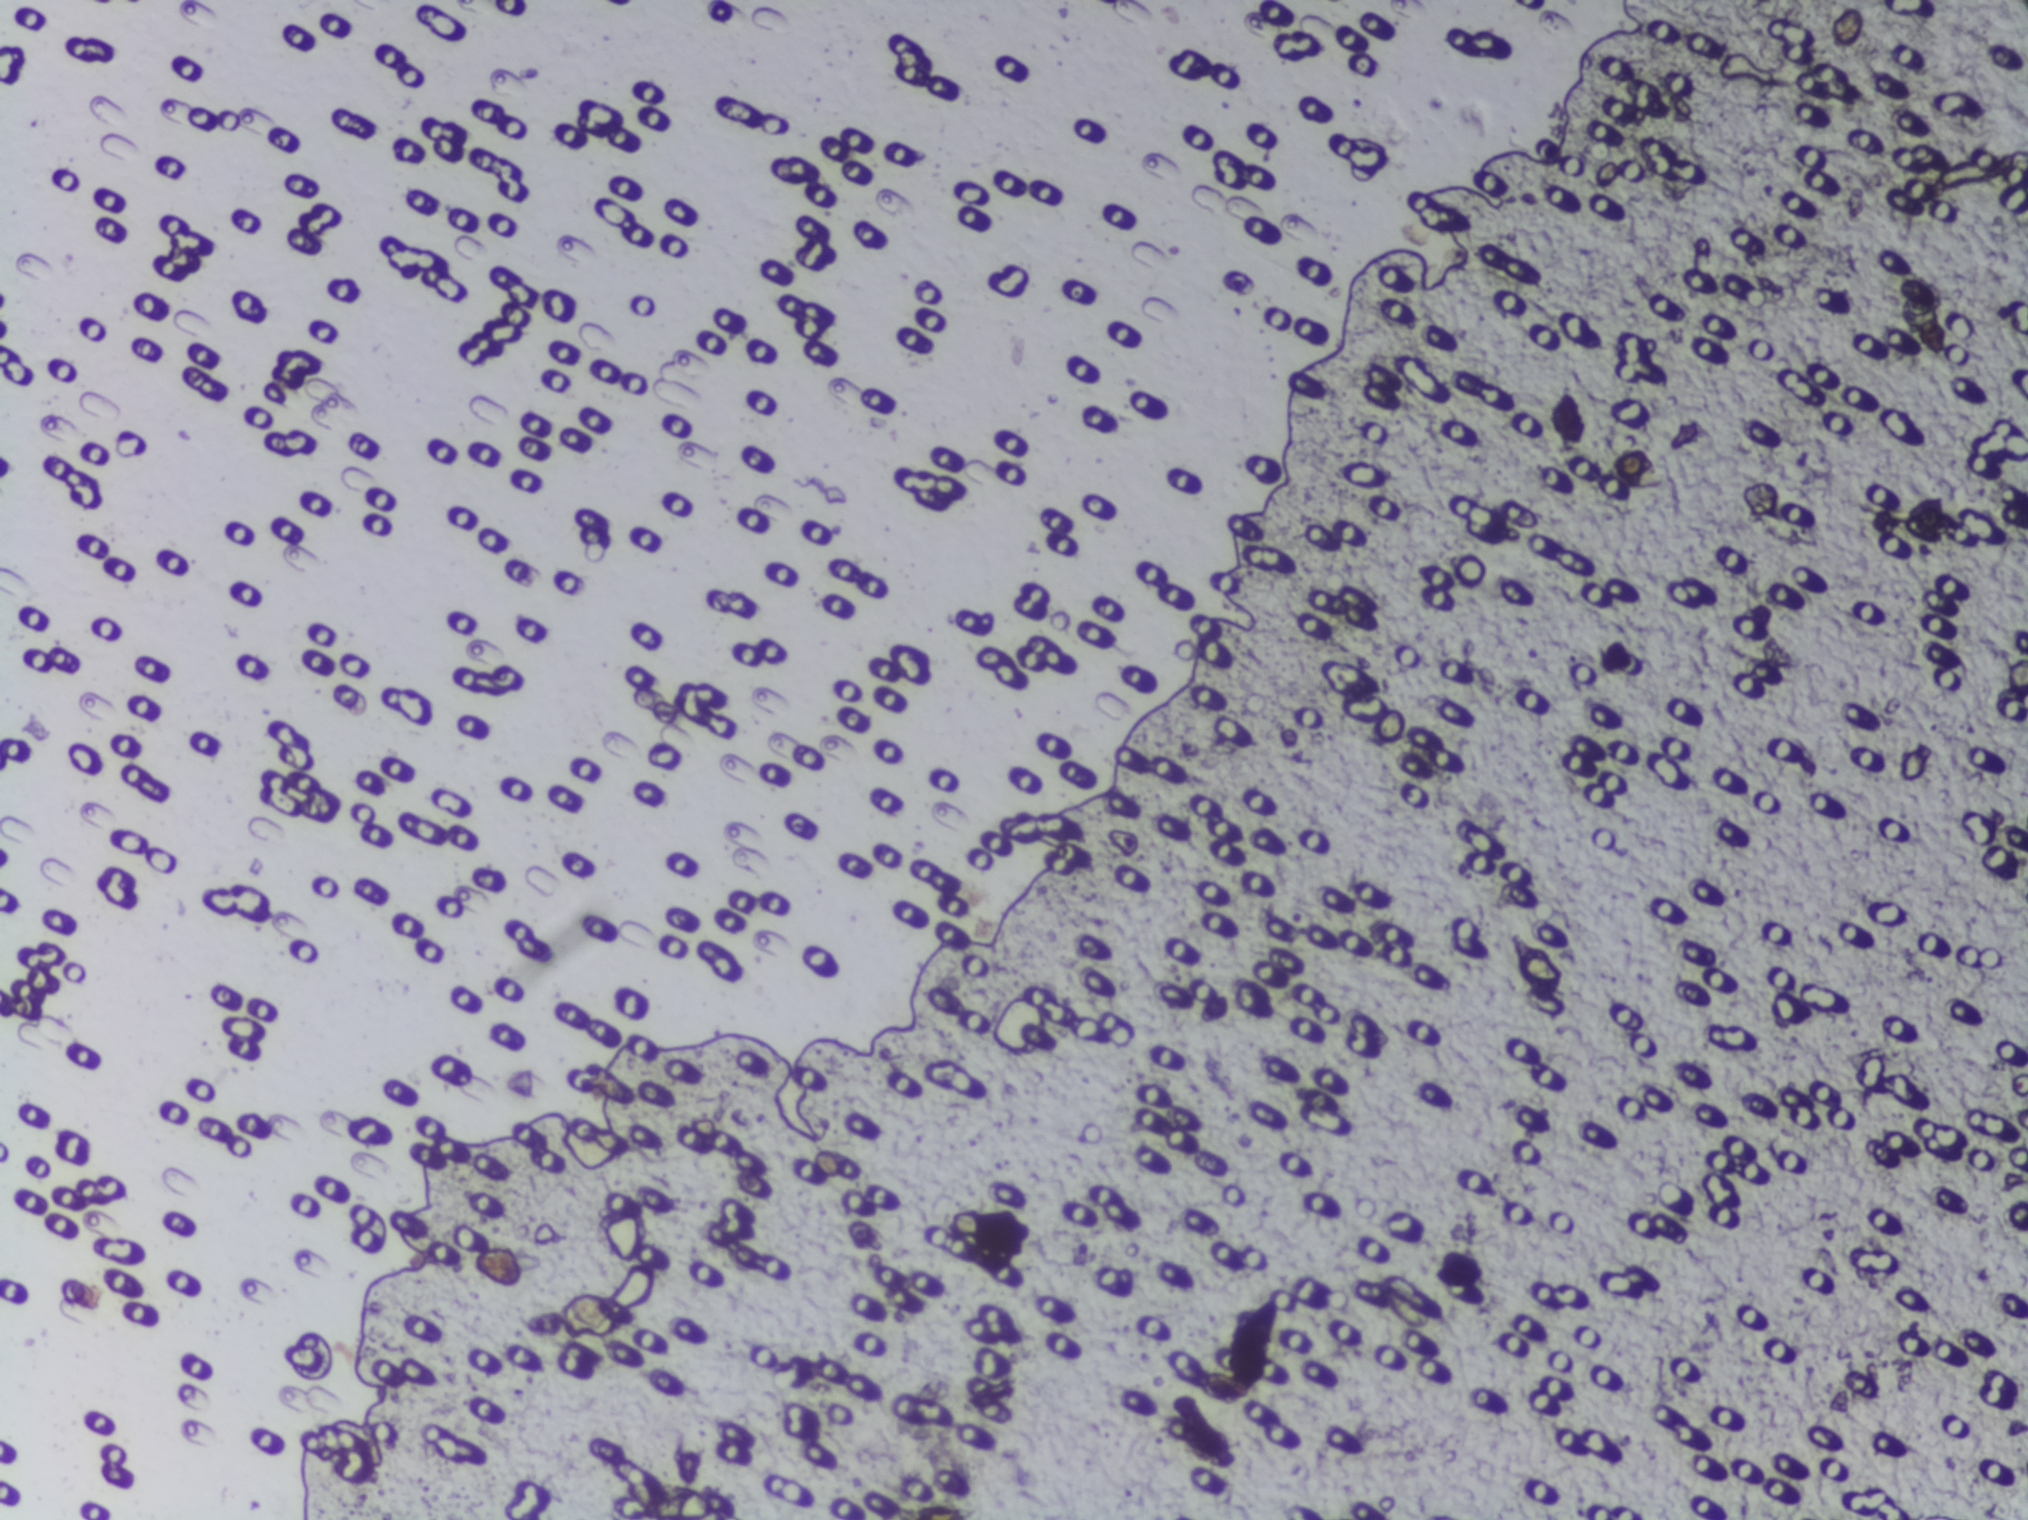
Photograph from an automated digital microscope: urine filter membrane, 4× objective. The field of view is about 1.5 mm × 1.1 mm.
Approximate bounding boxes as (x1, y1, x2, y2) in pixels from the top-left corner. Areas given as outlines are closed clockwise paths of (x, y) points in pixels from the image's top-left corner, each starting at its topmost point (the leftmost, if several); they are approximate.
Schistosoma eggs: none outlined.